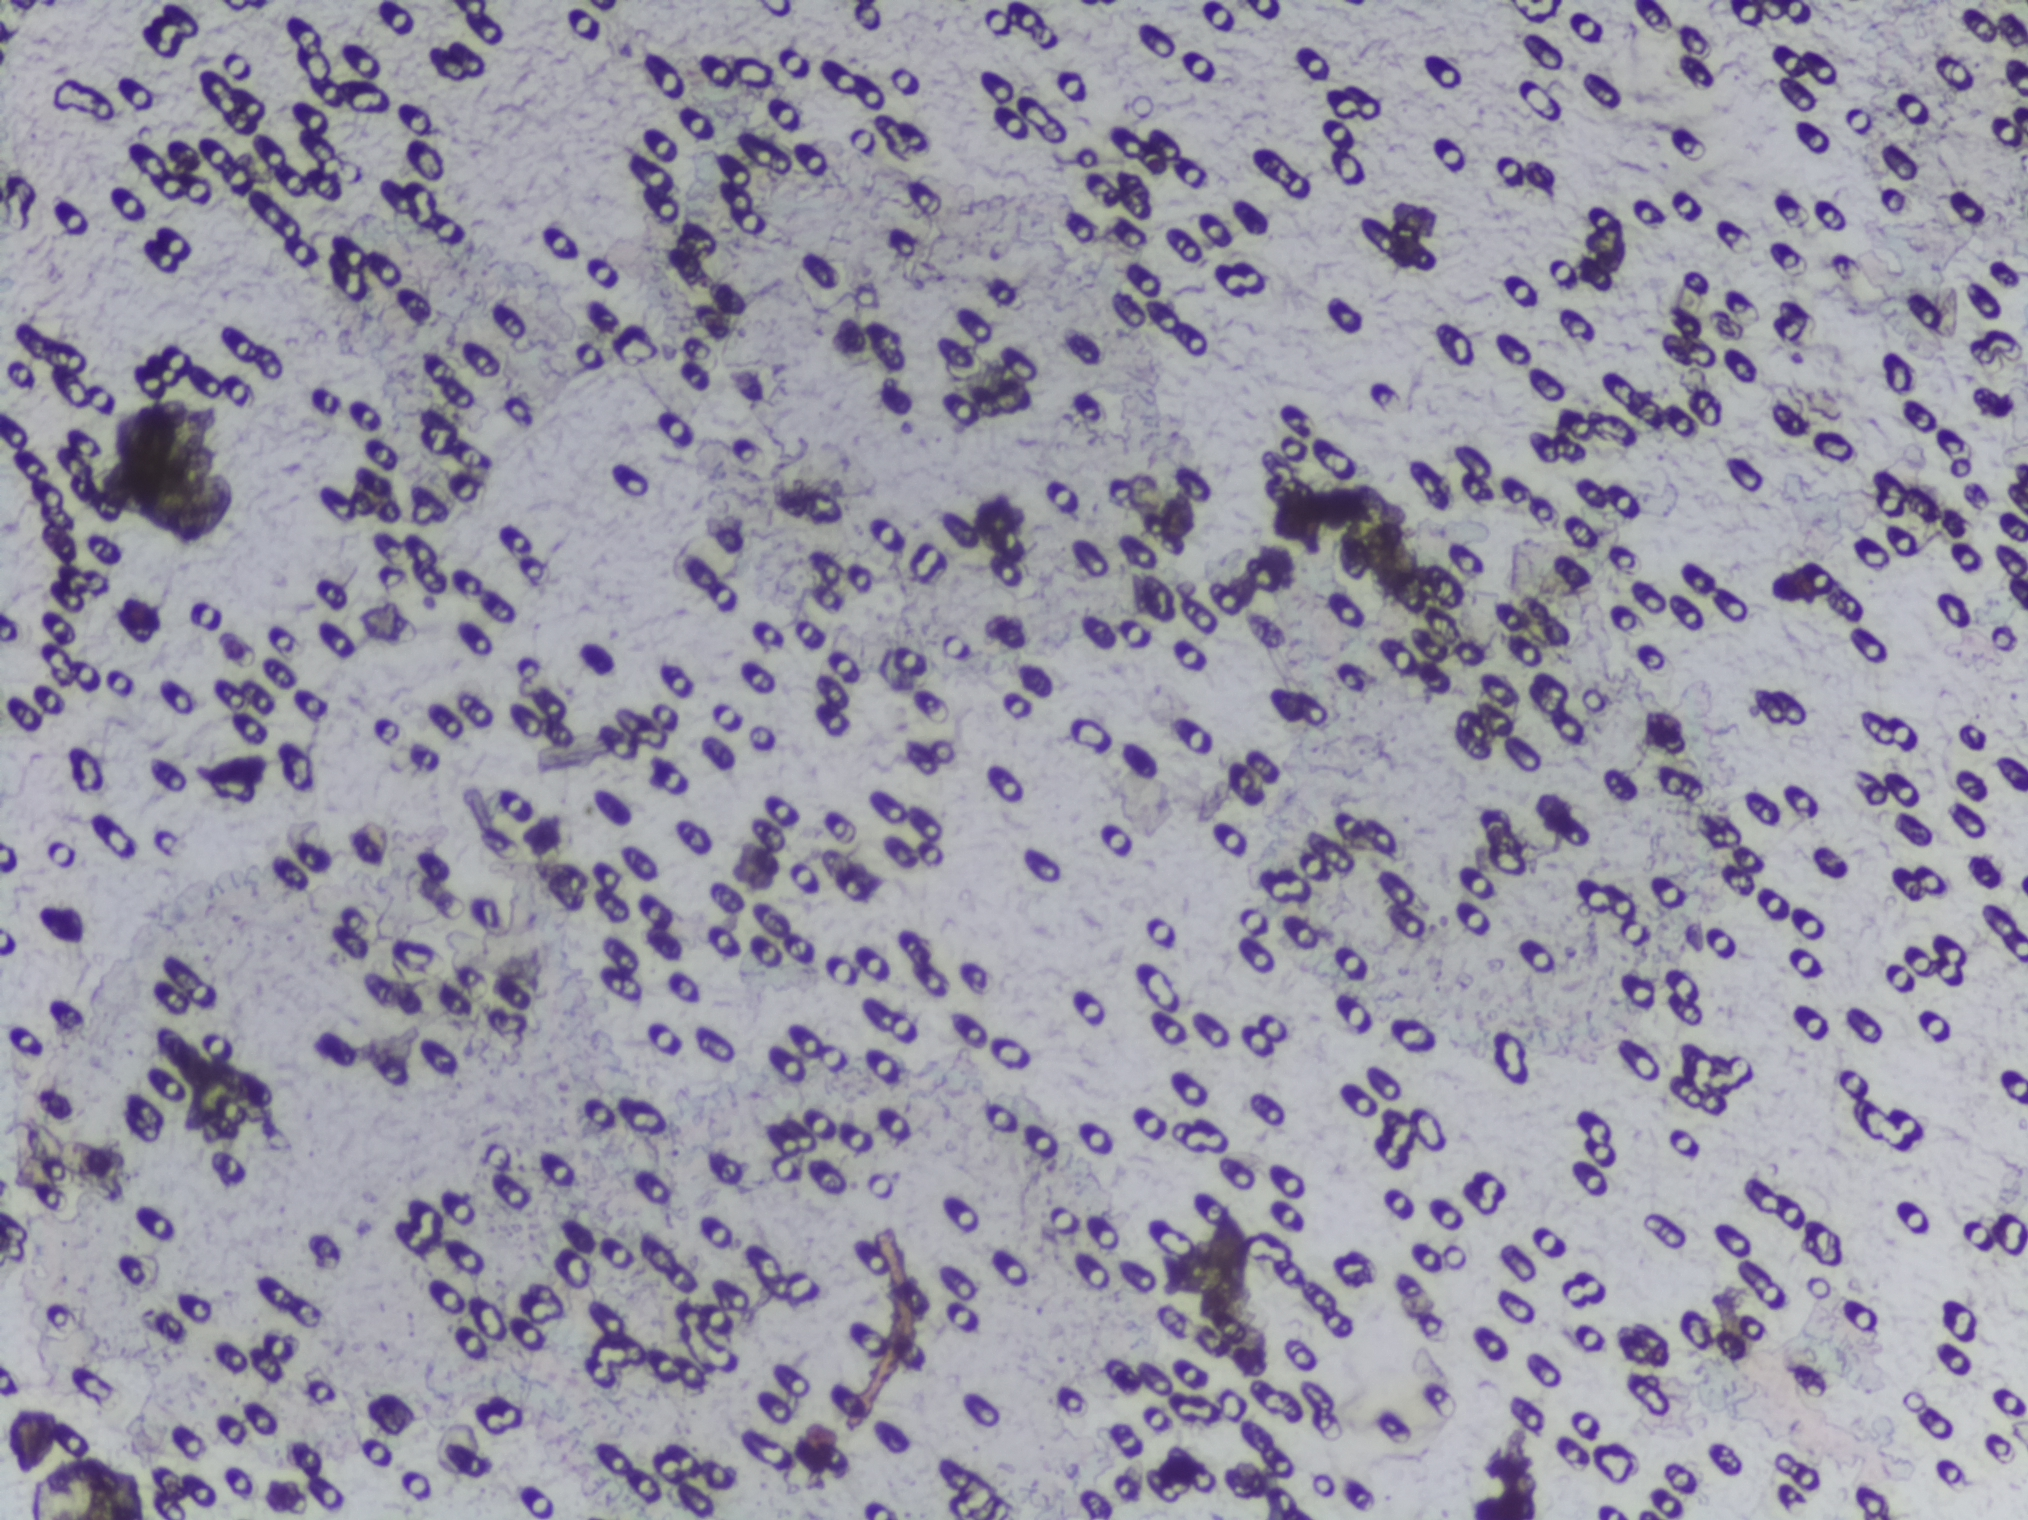
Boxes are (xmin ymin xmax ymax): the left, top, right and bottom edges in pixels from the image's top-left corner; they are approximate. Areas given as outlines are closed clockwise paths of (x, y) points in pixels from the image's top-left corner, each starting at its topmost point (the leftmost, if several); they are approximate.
No area of this image was outlined as a Schistosoma egg.
Photomicrograph of a urine filtration membrane, 4× objective.